Photomicrograph of a urine filtration membrane, 4× objective. The image covers about 1.5 × 1.1 mm of the membrane.
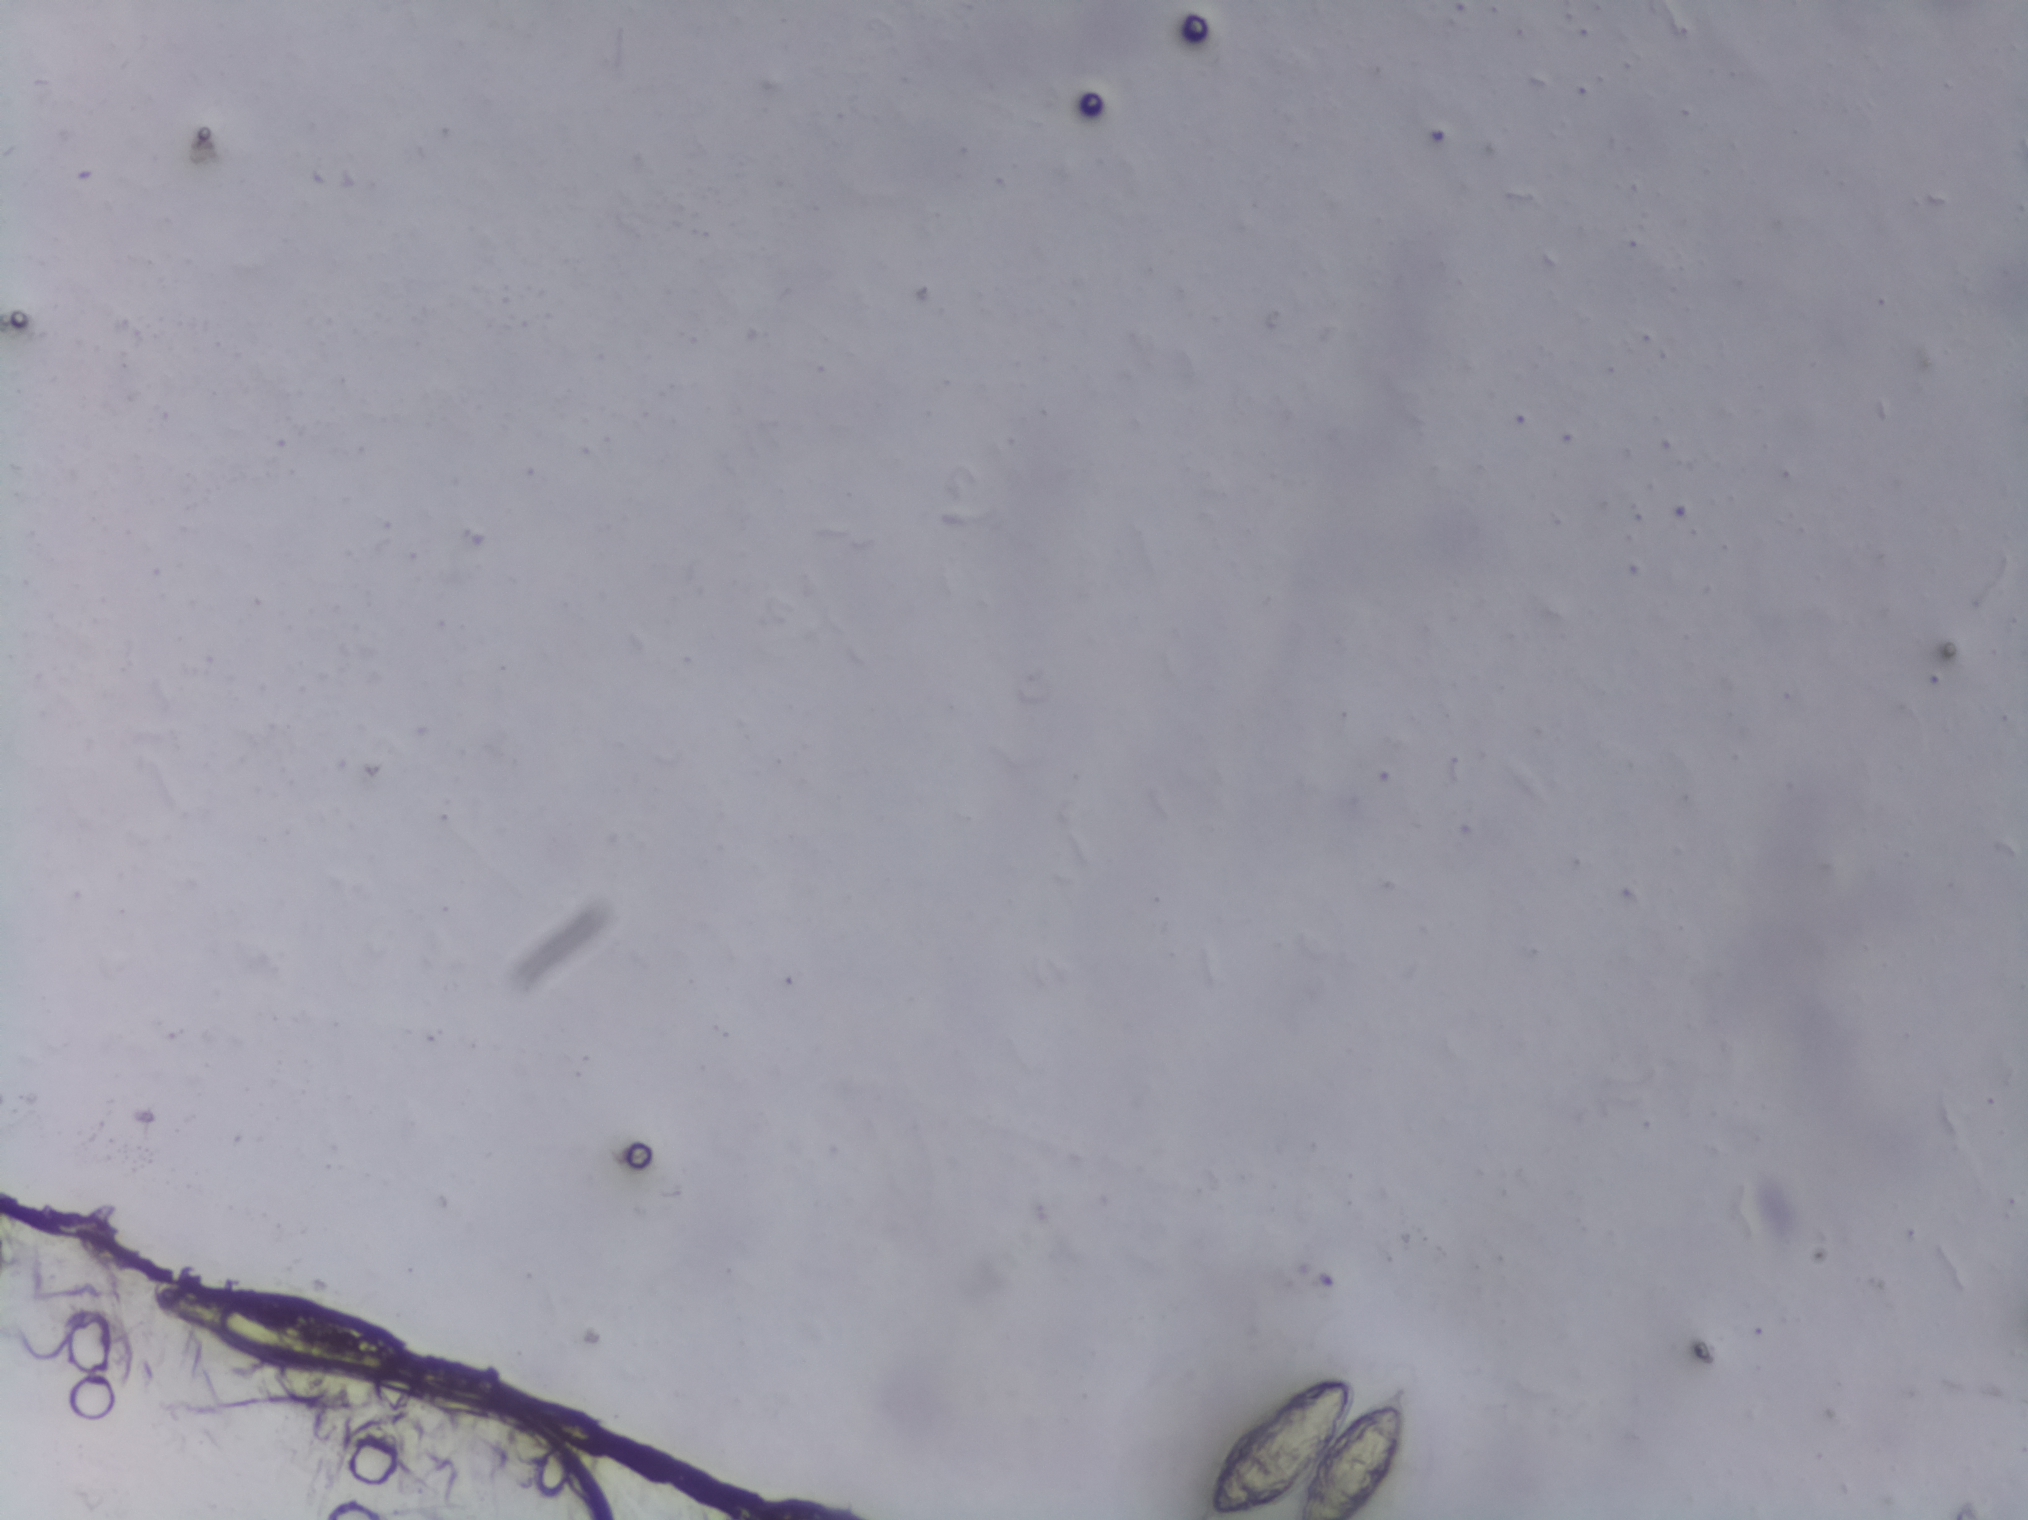
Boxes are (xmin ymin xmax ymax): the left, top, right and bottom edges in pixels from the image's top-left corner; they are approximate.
Areas outlined as Schistosoma eggs:
1. (xmin=1198 ymin=1376 xmax=1413 ymax=1519) (reaching the bottom edge of the frame)
An outlined area can hold more than one egg.